One field of view of a urine filter membrane, 4× objective, 2028 × 1520 pixels.
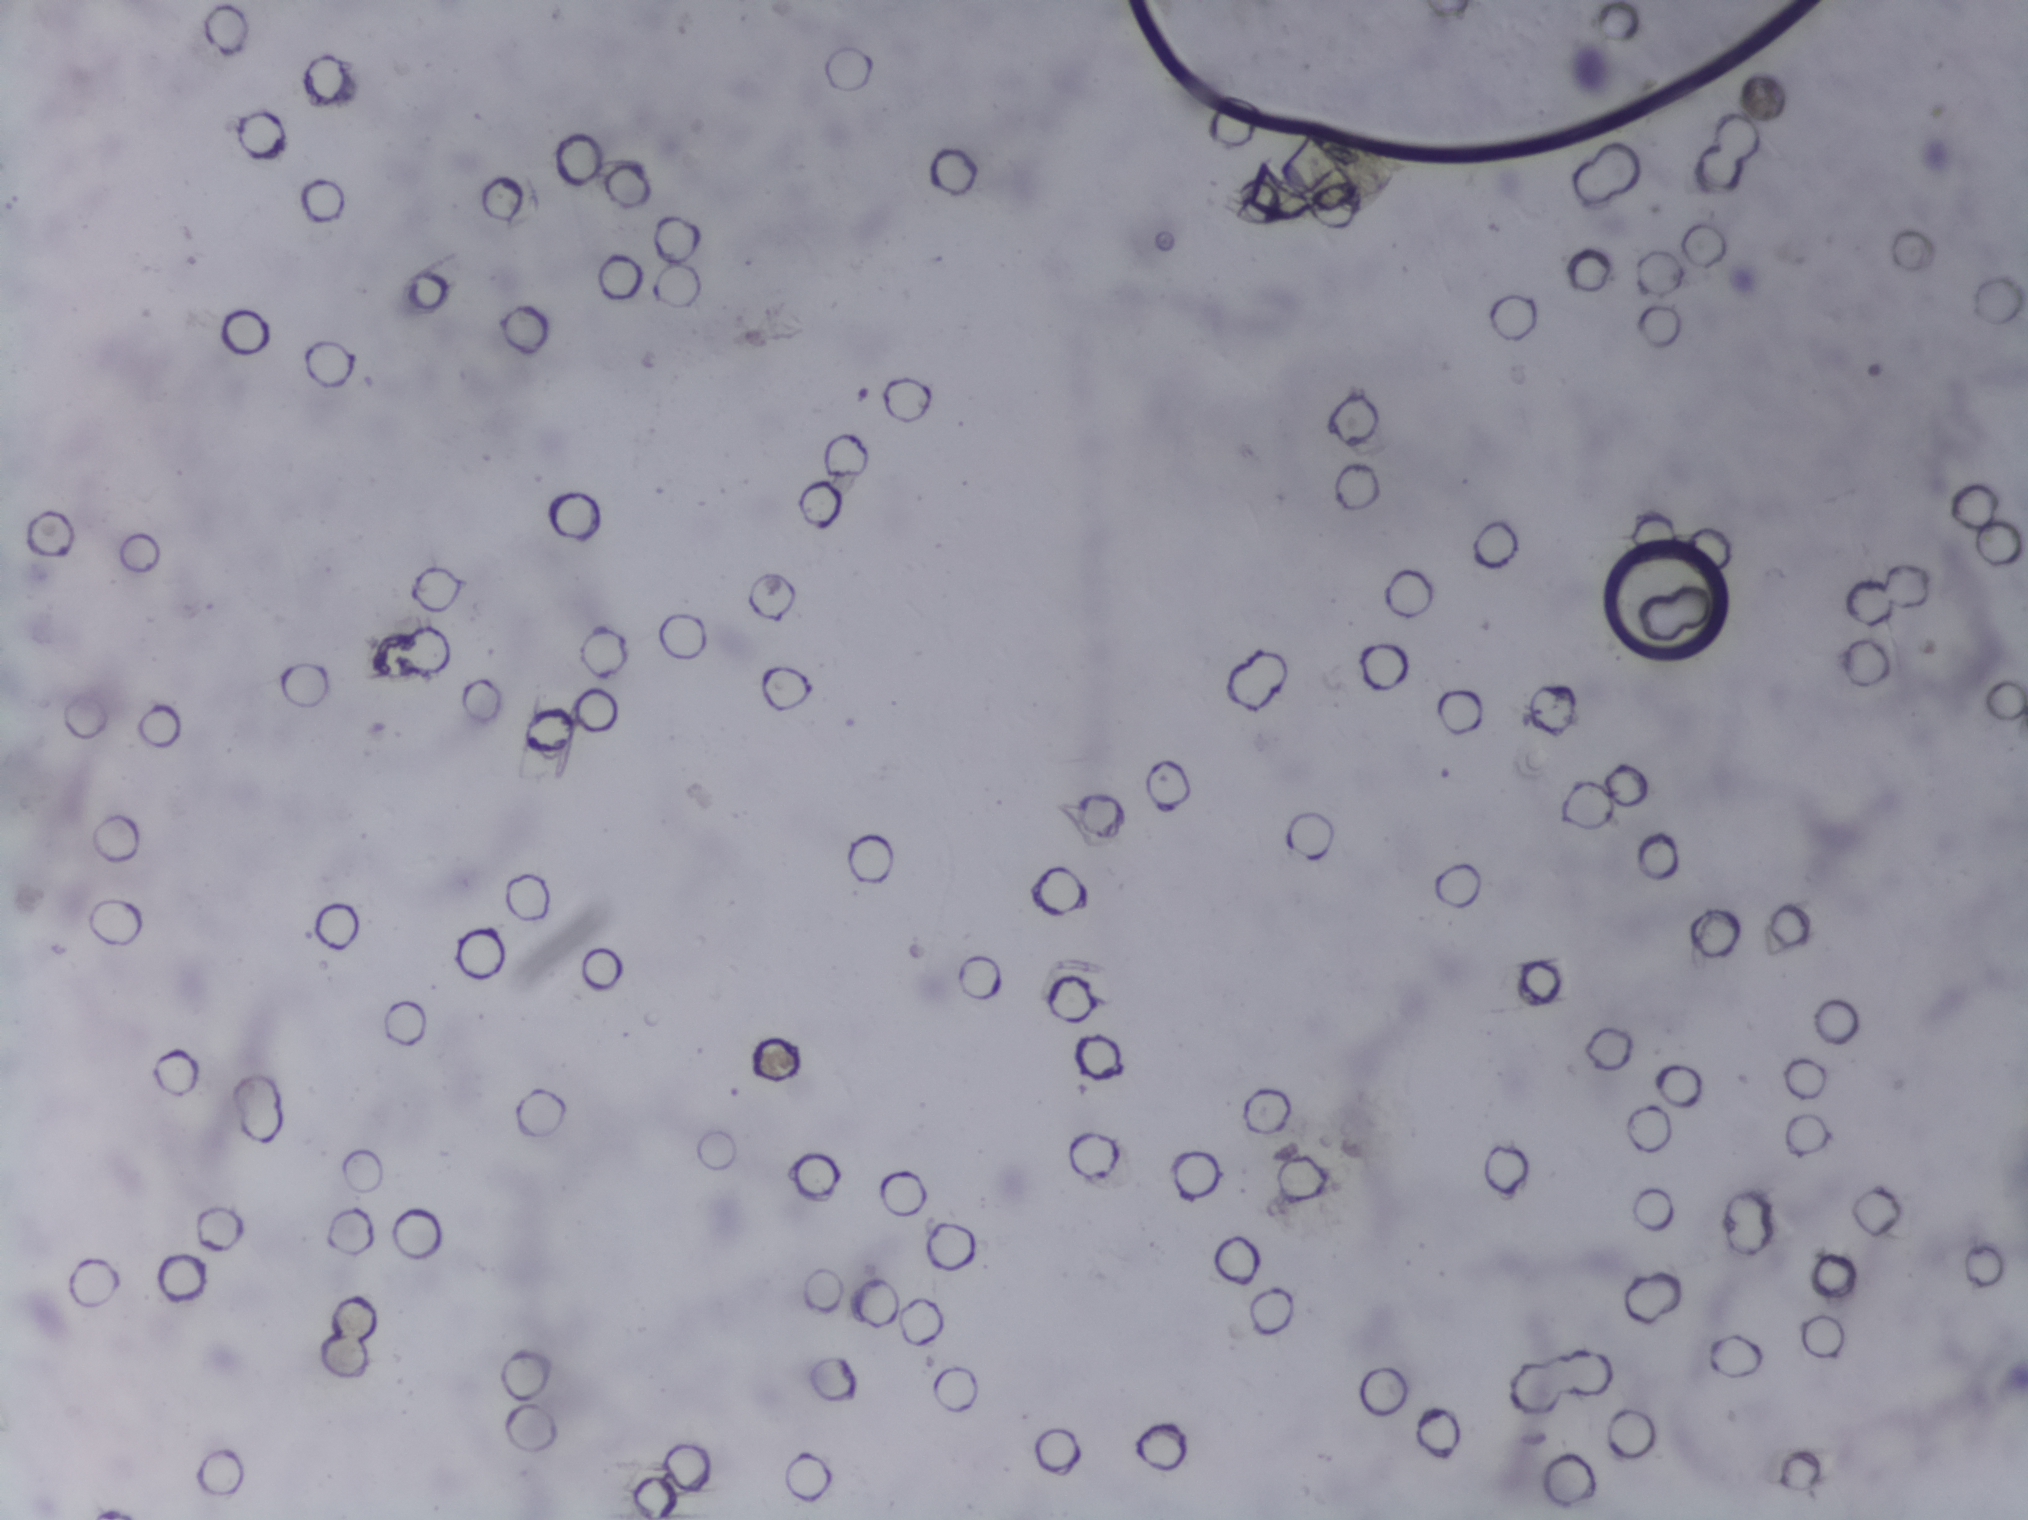
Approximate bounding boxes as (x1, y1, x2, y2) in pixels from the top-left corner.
The expert annotation marks no Schistosoma egg in this field of view.